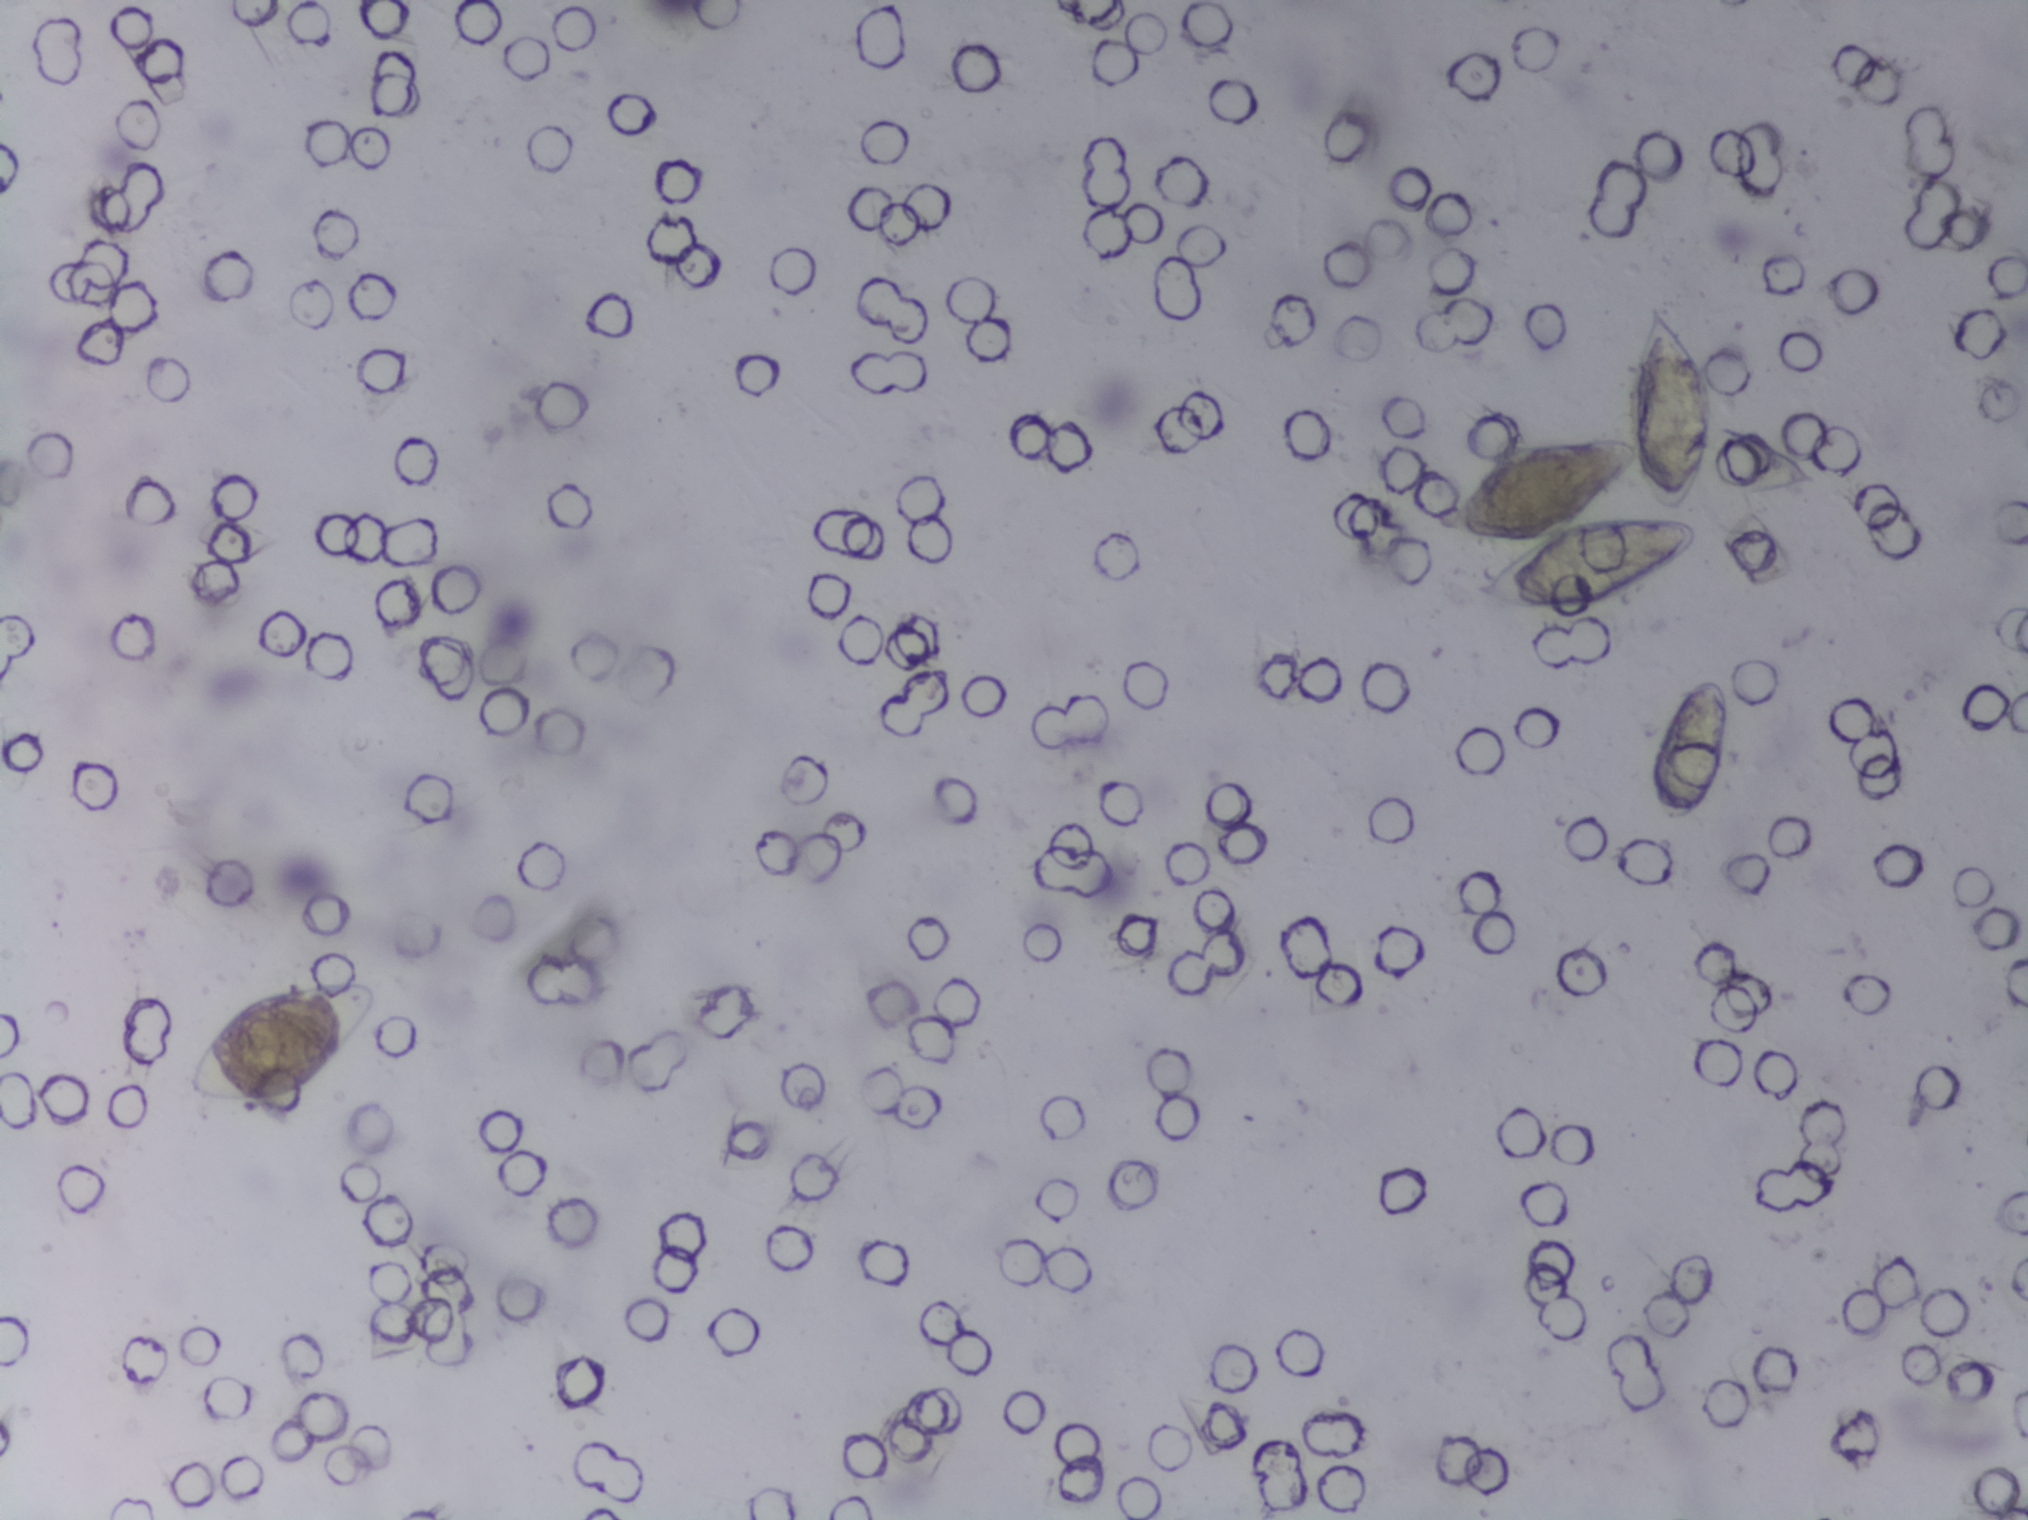
Urine filter membrane photographed through a 4× microscope objective.
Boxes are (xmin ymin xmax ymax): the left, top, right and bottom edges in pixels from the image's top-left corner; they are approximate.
Areas outlined as Schistosoma eggs: (xmin=181 ymin=977 xmax=379 ymax=1108); (xmin=1426 ymin=285 xmax=1716 ymax=617) (eggs clustered together); (xmin=1642 ymin=671 xmax=1736 ymax=828). Eggs that touch can end up inside the same outlined area. Any one outlined egg may, rarely, be S. mansoni rather than S. haematobium.